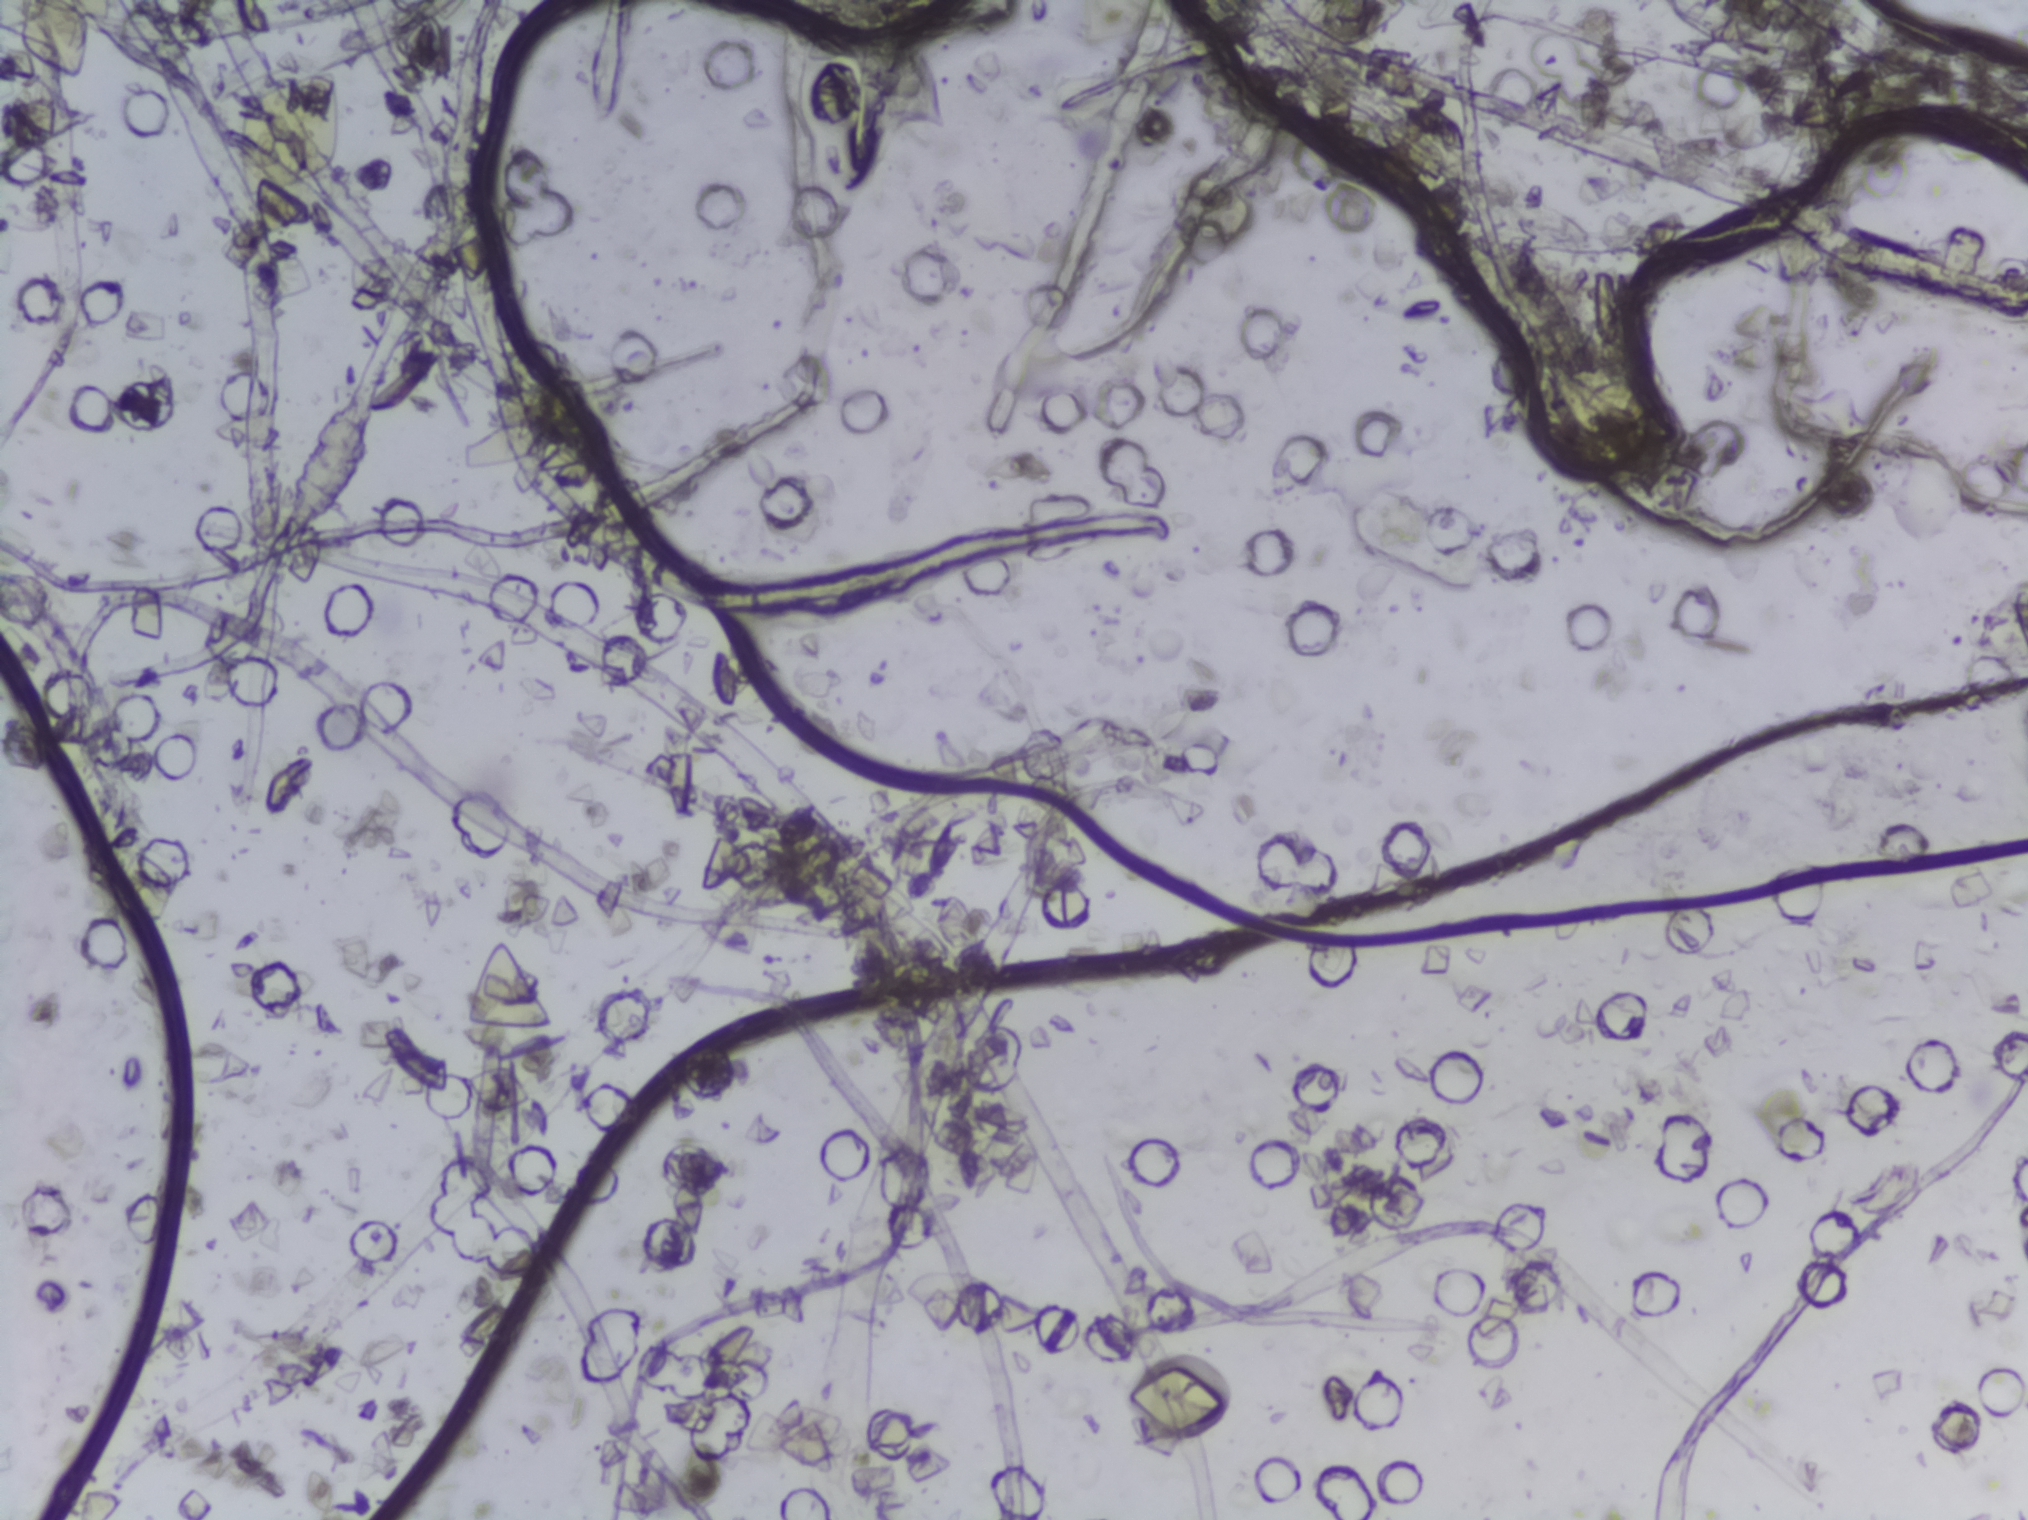
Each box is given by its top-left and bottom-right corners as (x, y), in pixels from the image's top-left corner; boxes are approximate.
The expert annotation marks no Schistosoma egg in this field of view.
Microscope photograph (4× objective) of a membrane that a urine sample was filtered through.